One field of view of a urine filter membrane, 4× objective, 2028 × 1520 pixels.
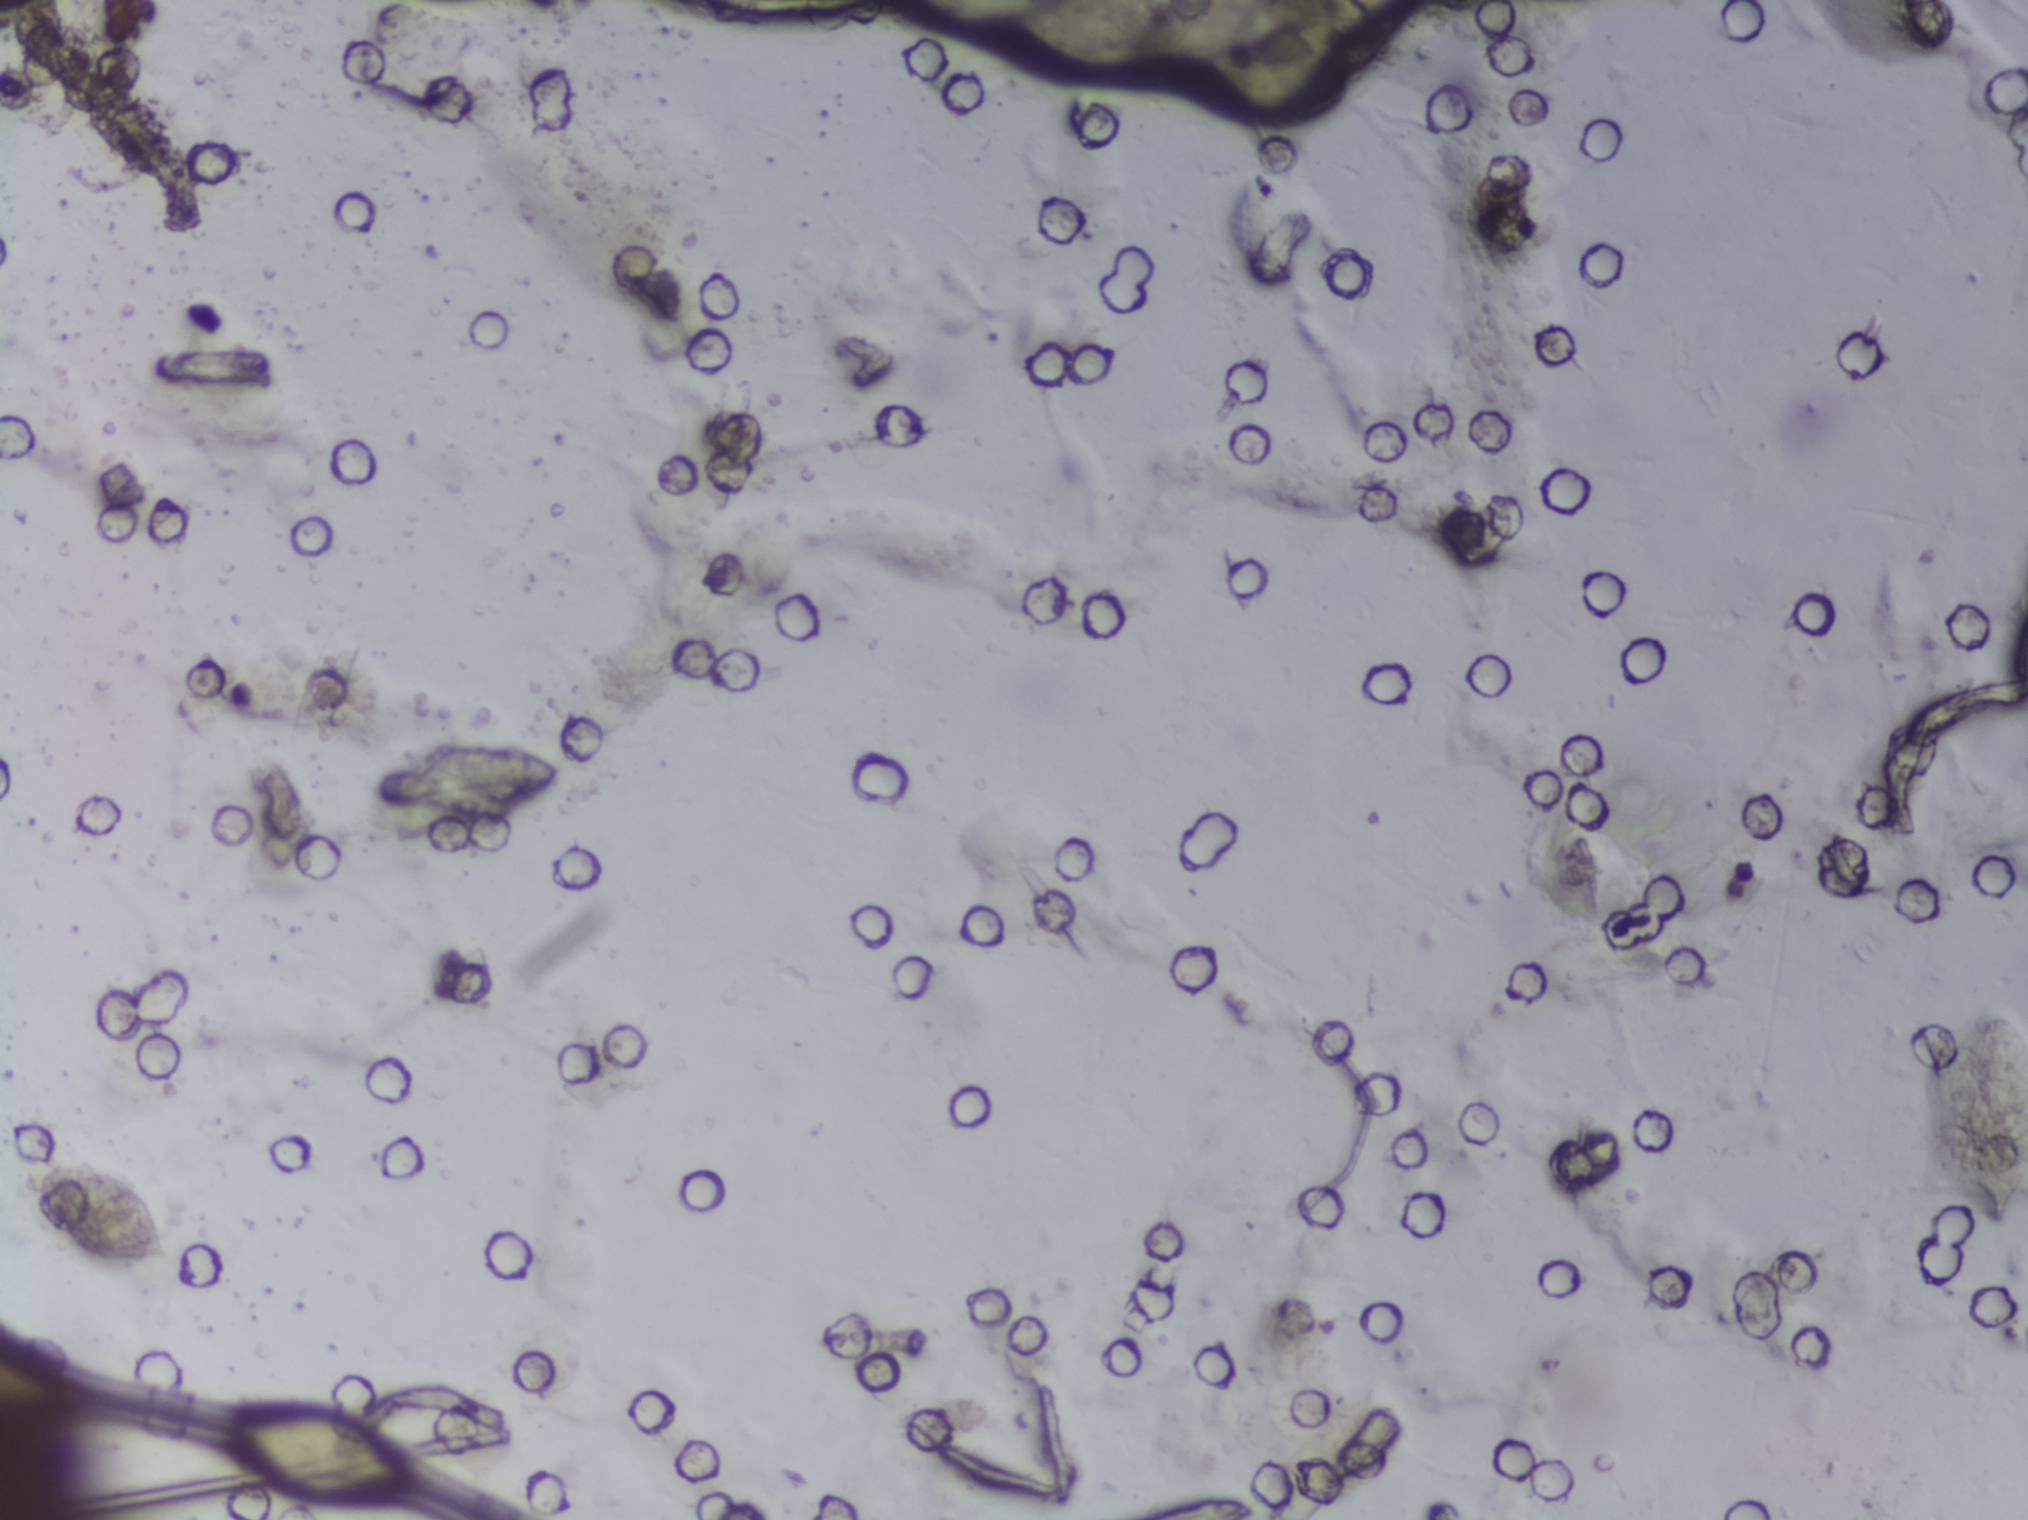
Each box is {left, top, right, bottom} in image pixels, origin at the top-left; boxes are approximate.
Schistosoma egg areas, outlined: {20, 1166, 172, 1268}; {220, 1405, 410, 1498}. Marked pixels, not the boxes around them: about 0.8% of the image. An outlined area can hold more than one egg.